Photograph from an automated digital microscope: urine filter membrane, 4× objective.
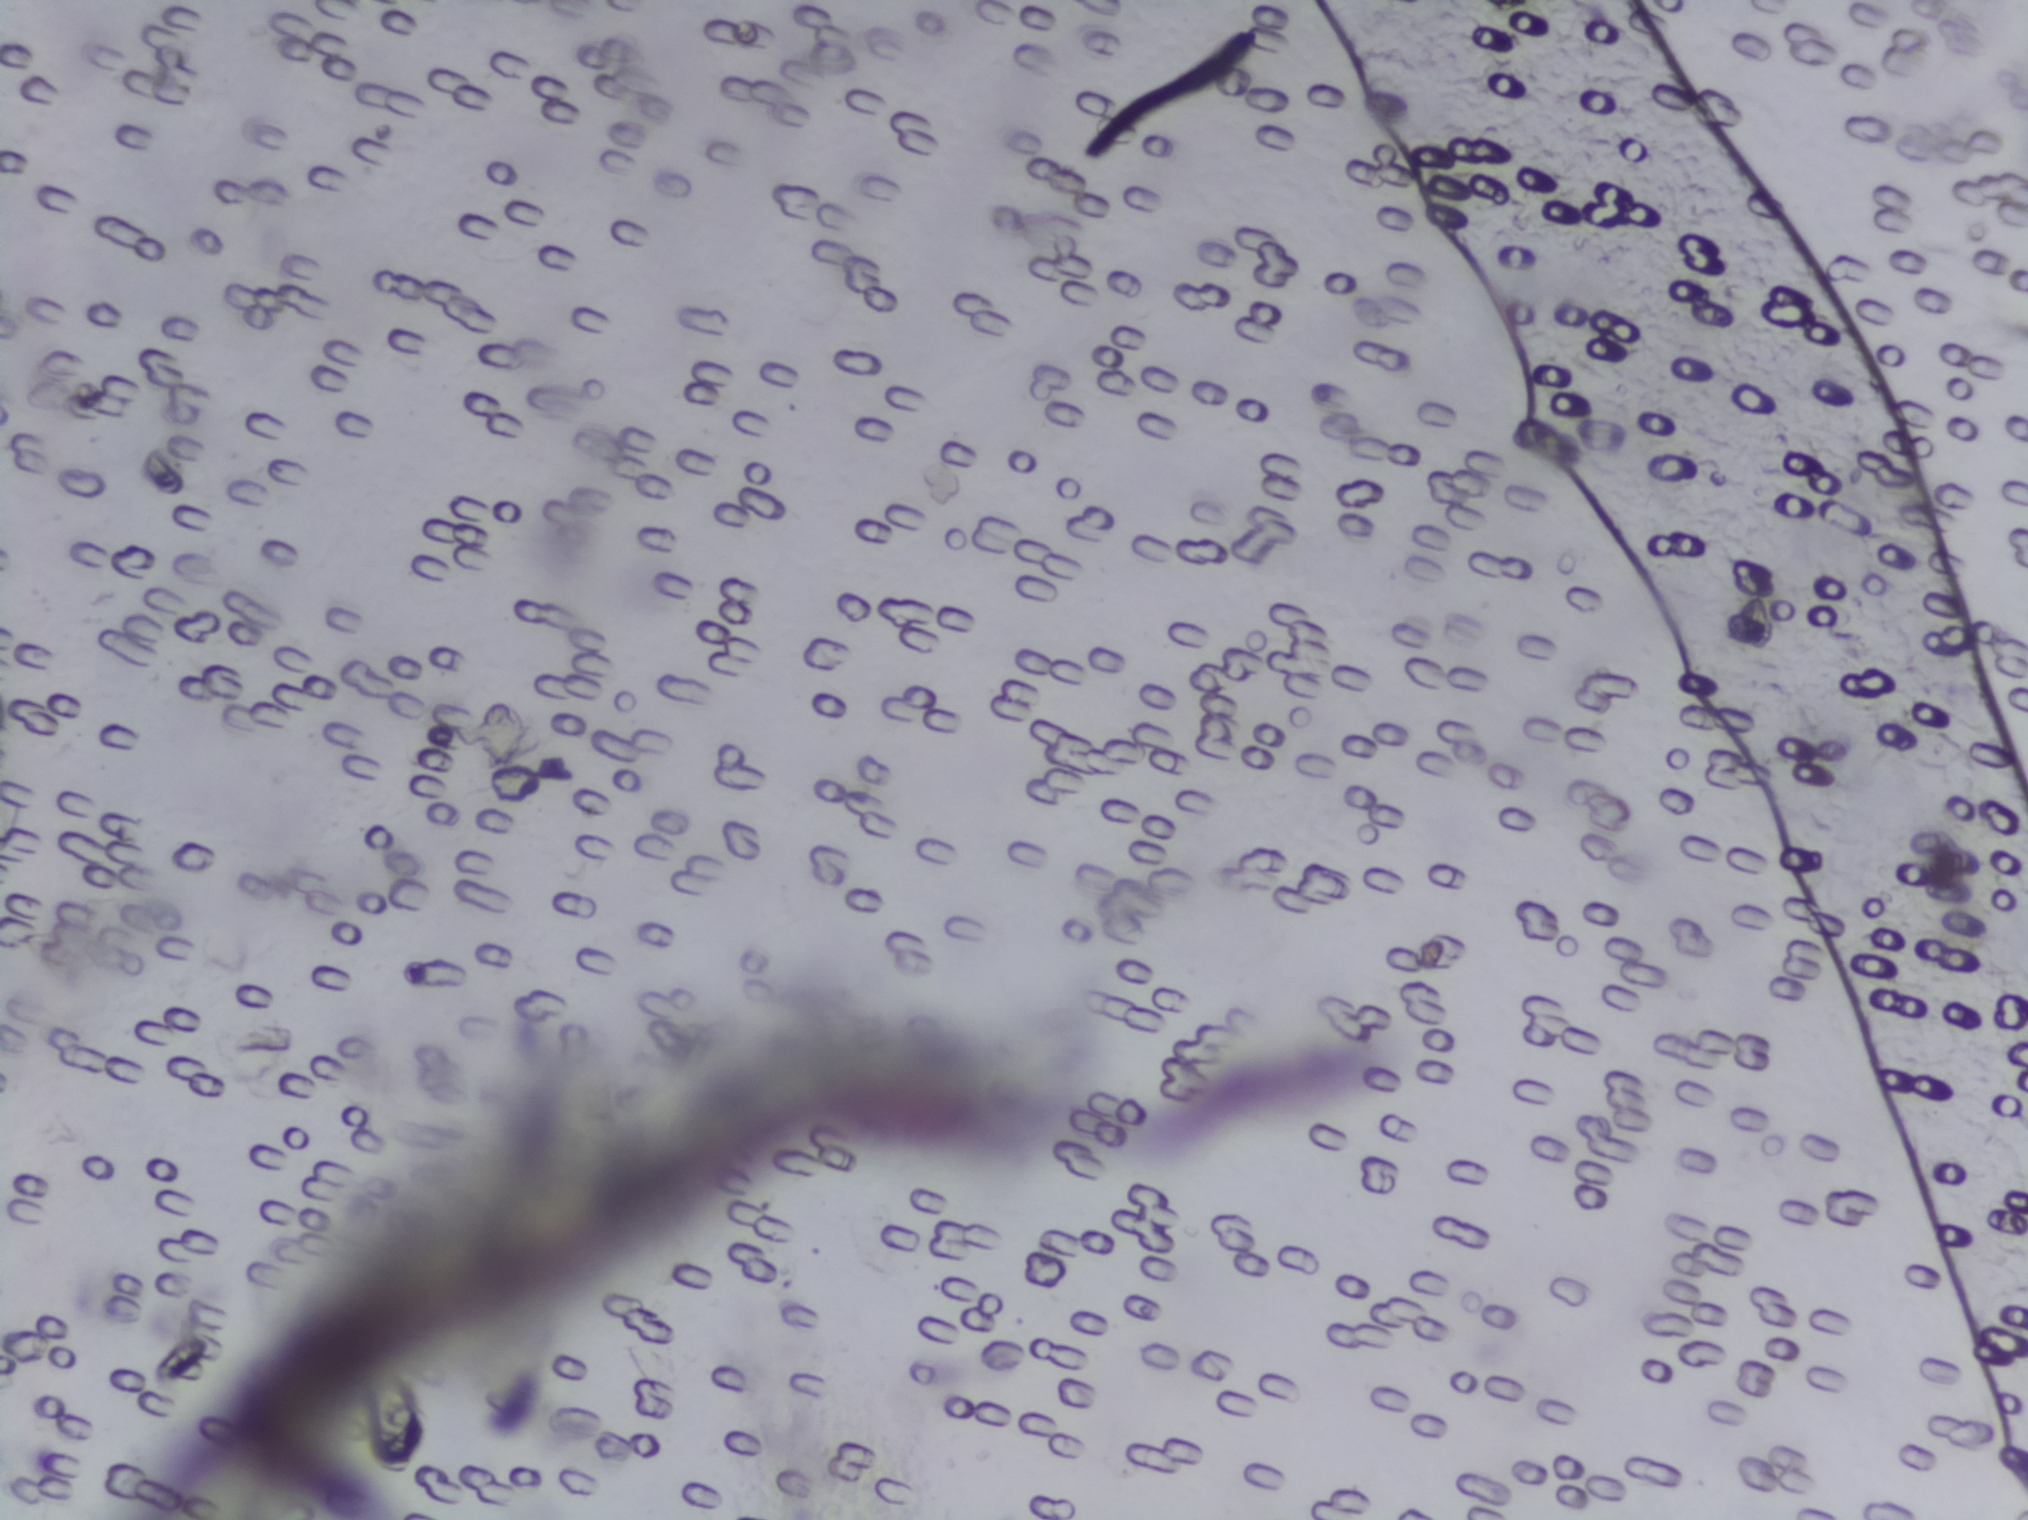
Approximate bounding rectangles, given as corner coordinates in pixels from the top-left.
The expert annotation outlines no Schistosoma egg in this image.